Urine filter membrane photographed through a 4× microscope objective. Field of view: about 1.5 mm wide and 1.1 mm high.
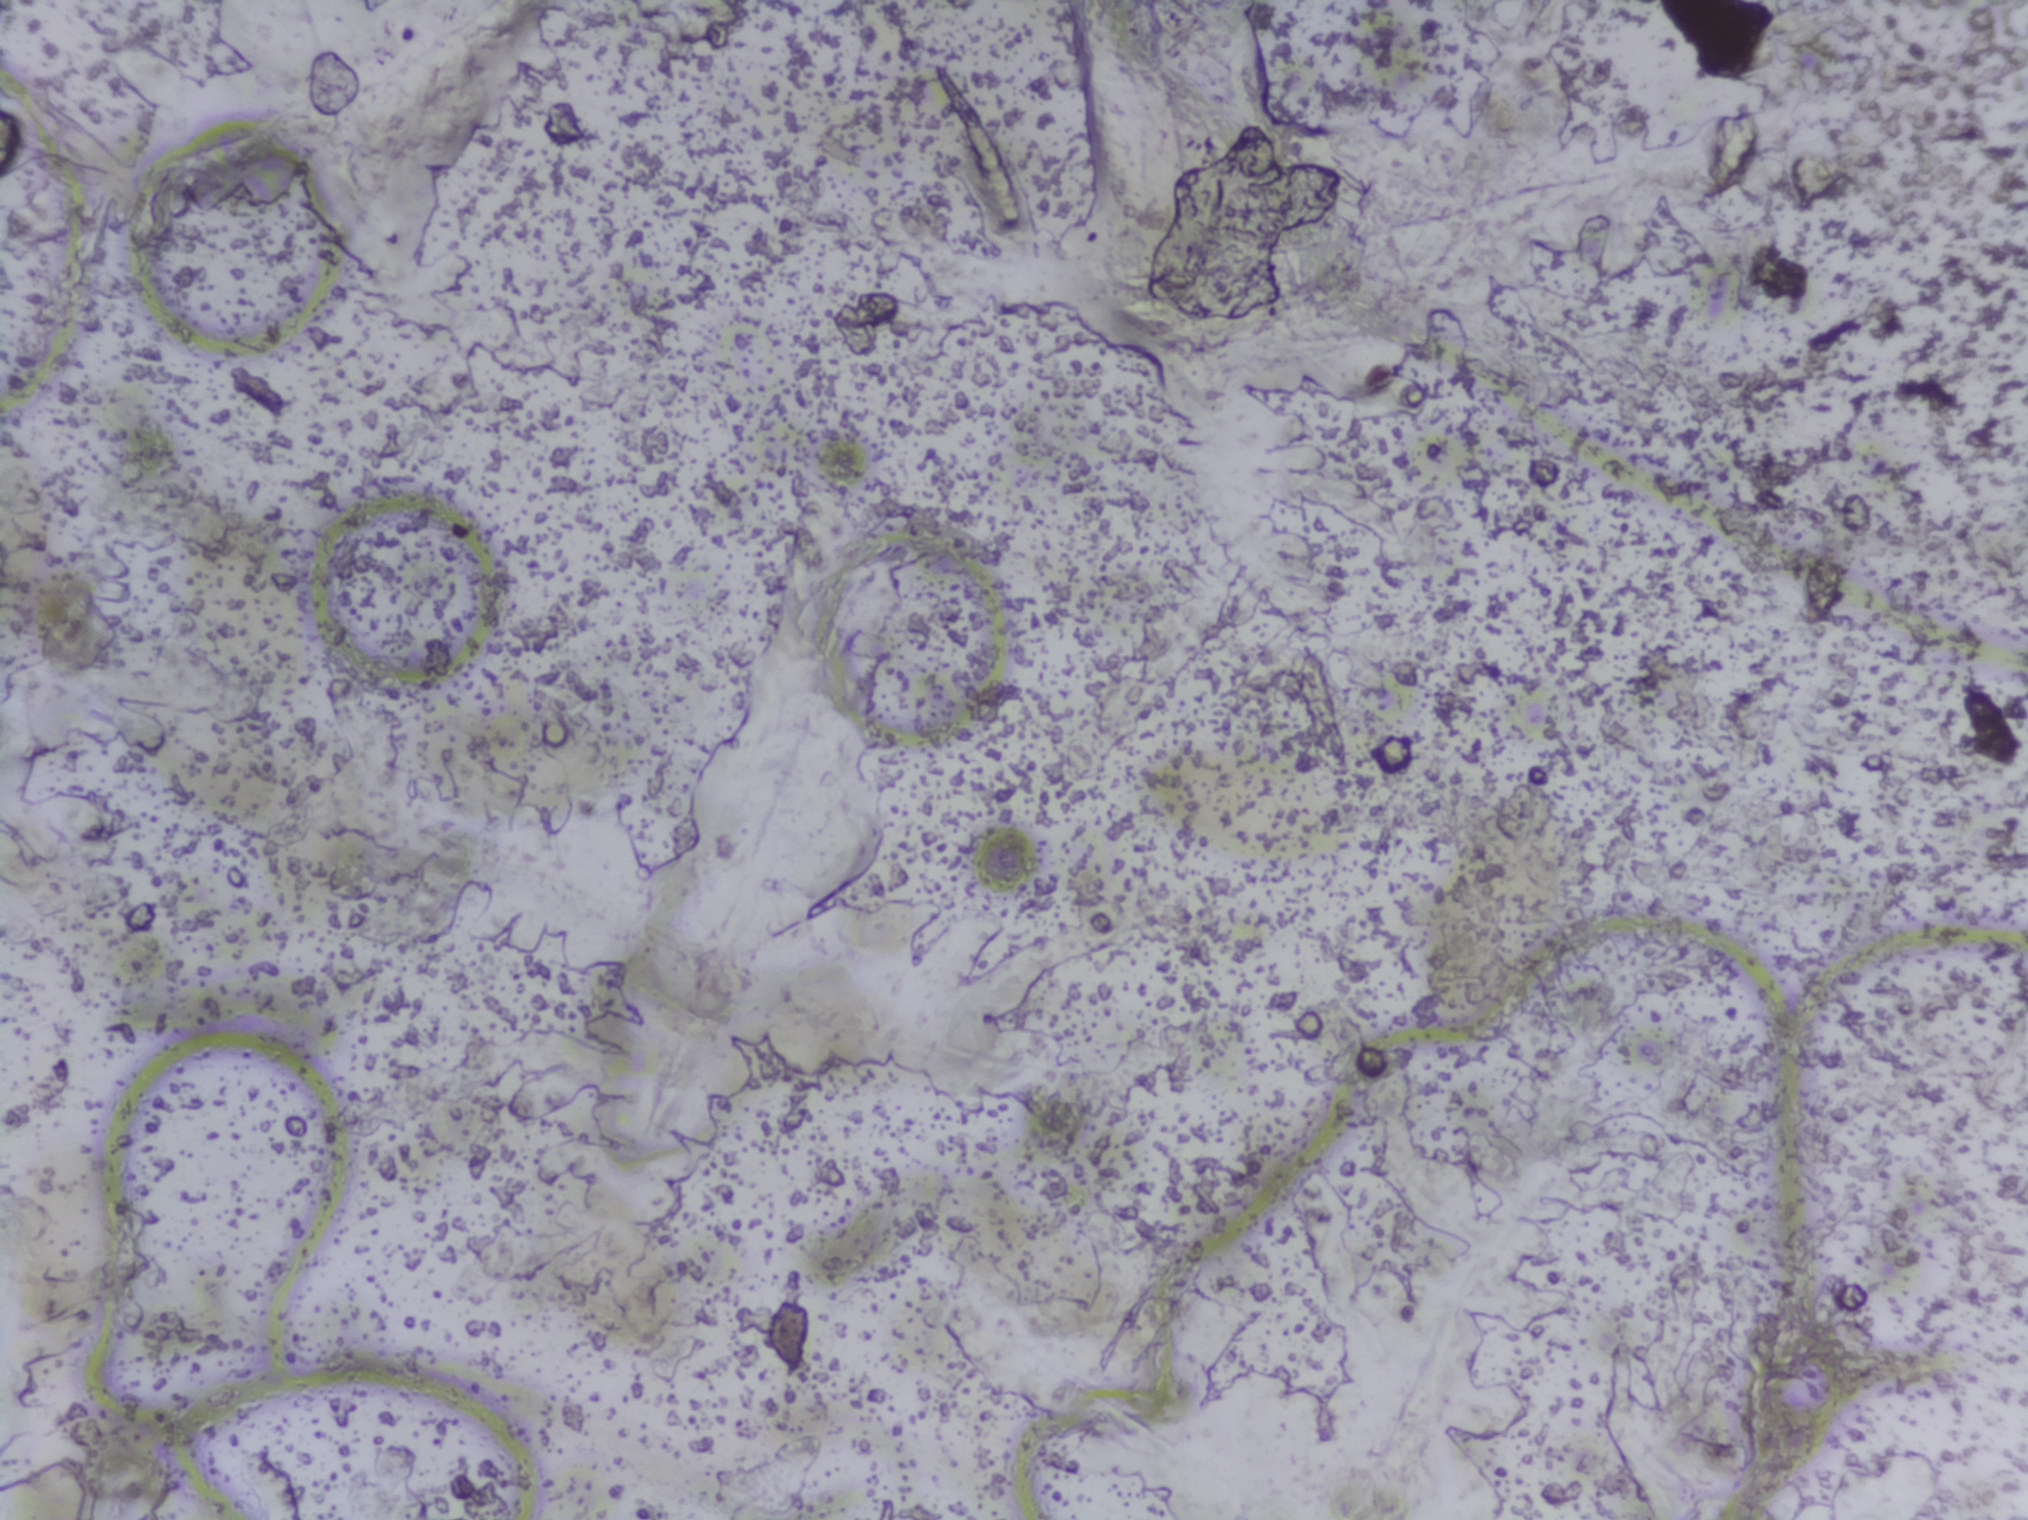
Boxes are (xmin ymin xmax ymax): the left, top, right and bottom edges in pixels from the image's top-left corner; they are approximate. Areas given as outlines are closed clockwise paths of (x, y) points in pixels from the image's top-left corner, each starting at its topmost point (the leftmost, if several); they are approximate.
No Schistosoma egg is outlined in this image's expert annotation.